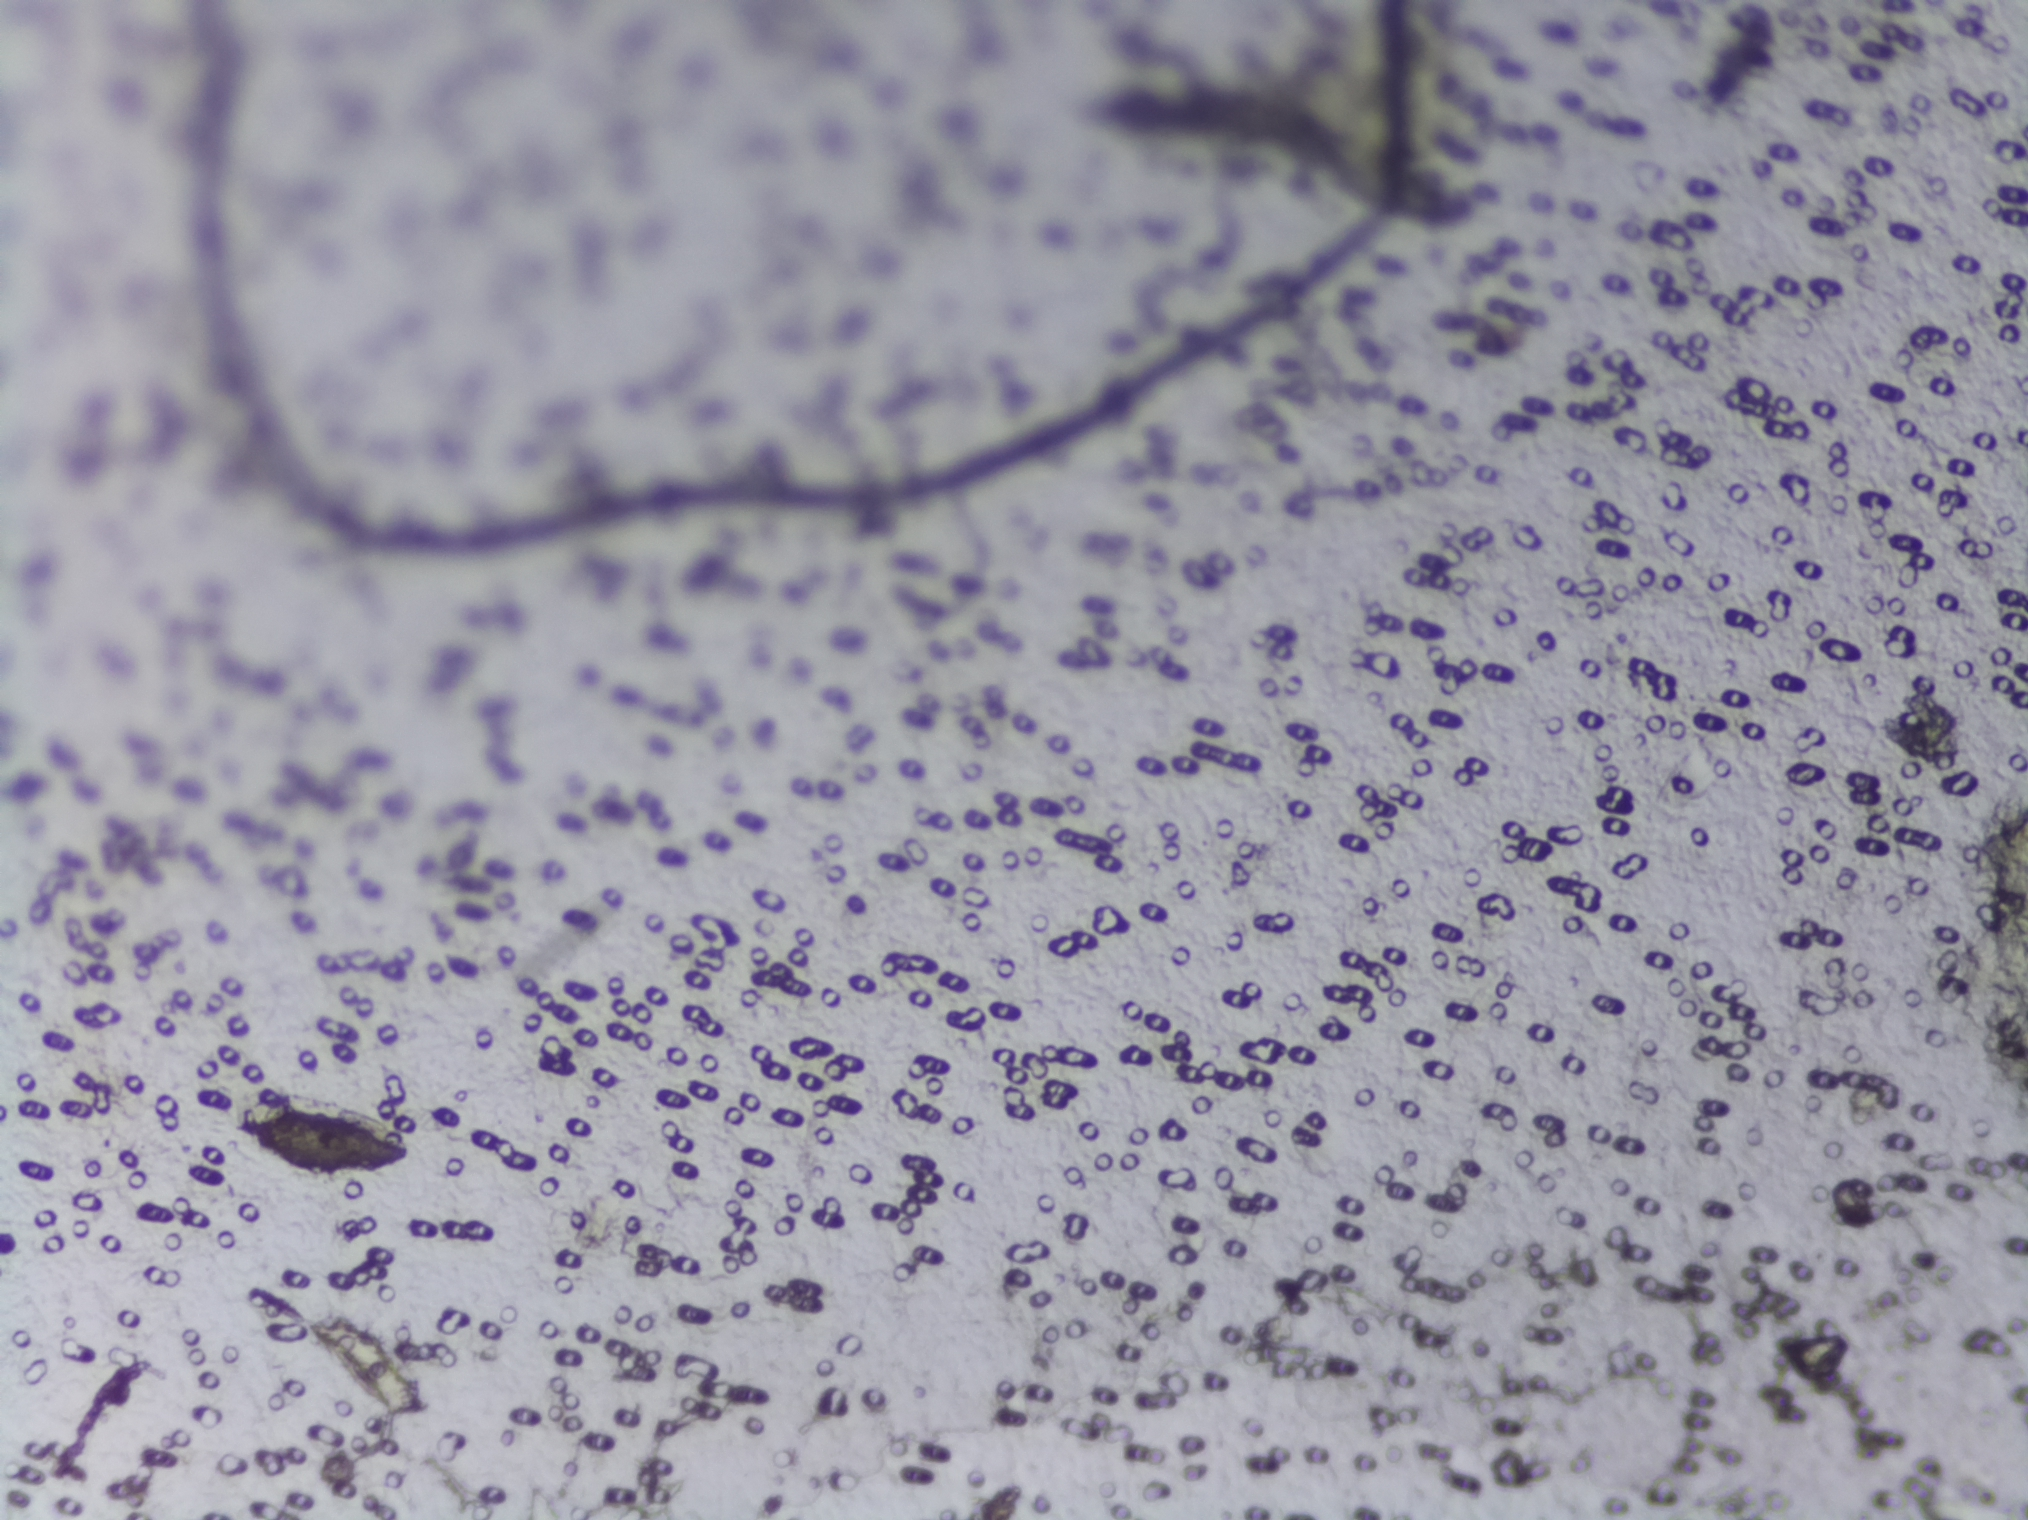
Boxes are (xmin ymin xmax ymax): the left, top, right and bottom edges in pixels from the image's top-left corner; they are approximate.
Areas outlined as Schistosoma eggs:
1. (xmin=231 ymin=1107 xmax=408 ymax=1176)
Marked pixels, not the box around them: about 0.3% of the image. A single outlined area may contain several eggs.
Urine filter membrane photographed through a 4× microscope objective.